Urine filtration membrane under a 4× objective, photographed by an automated digital microscope.
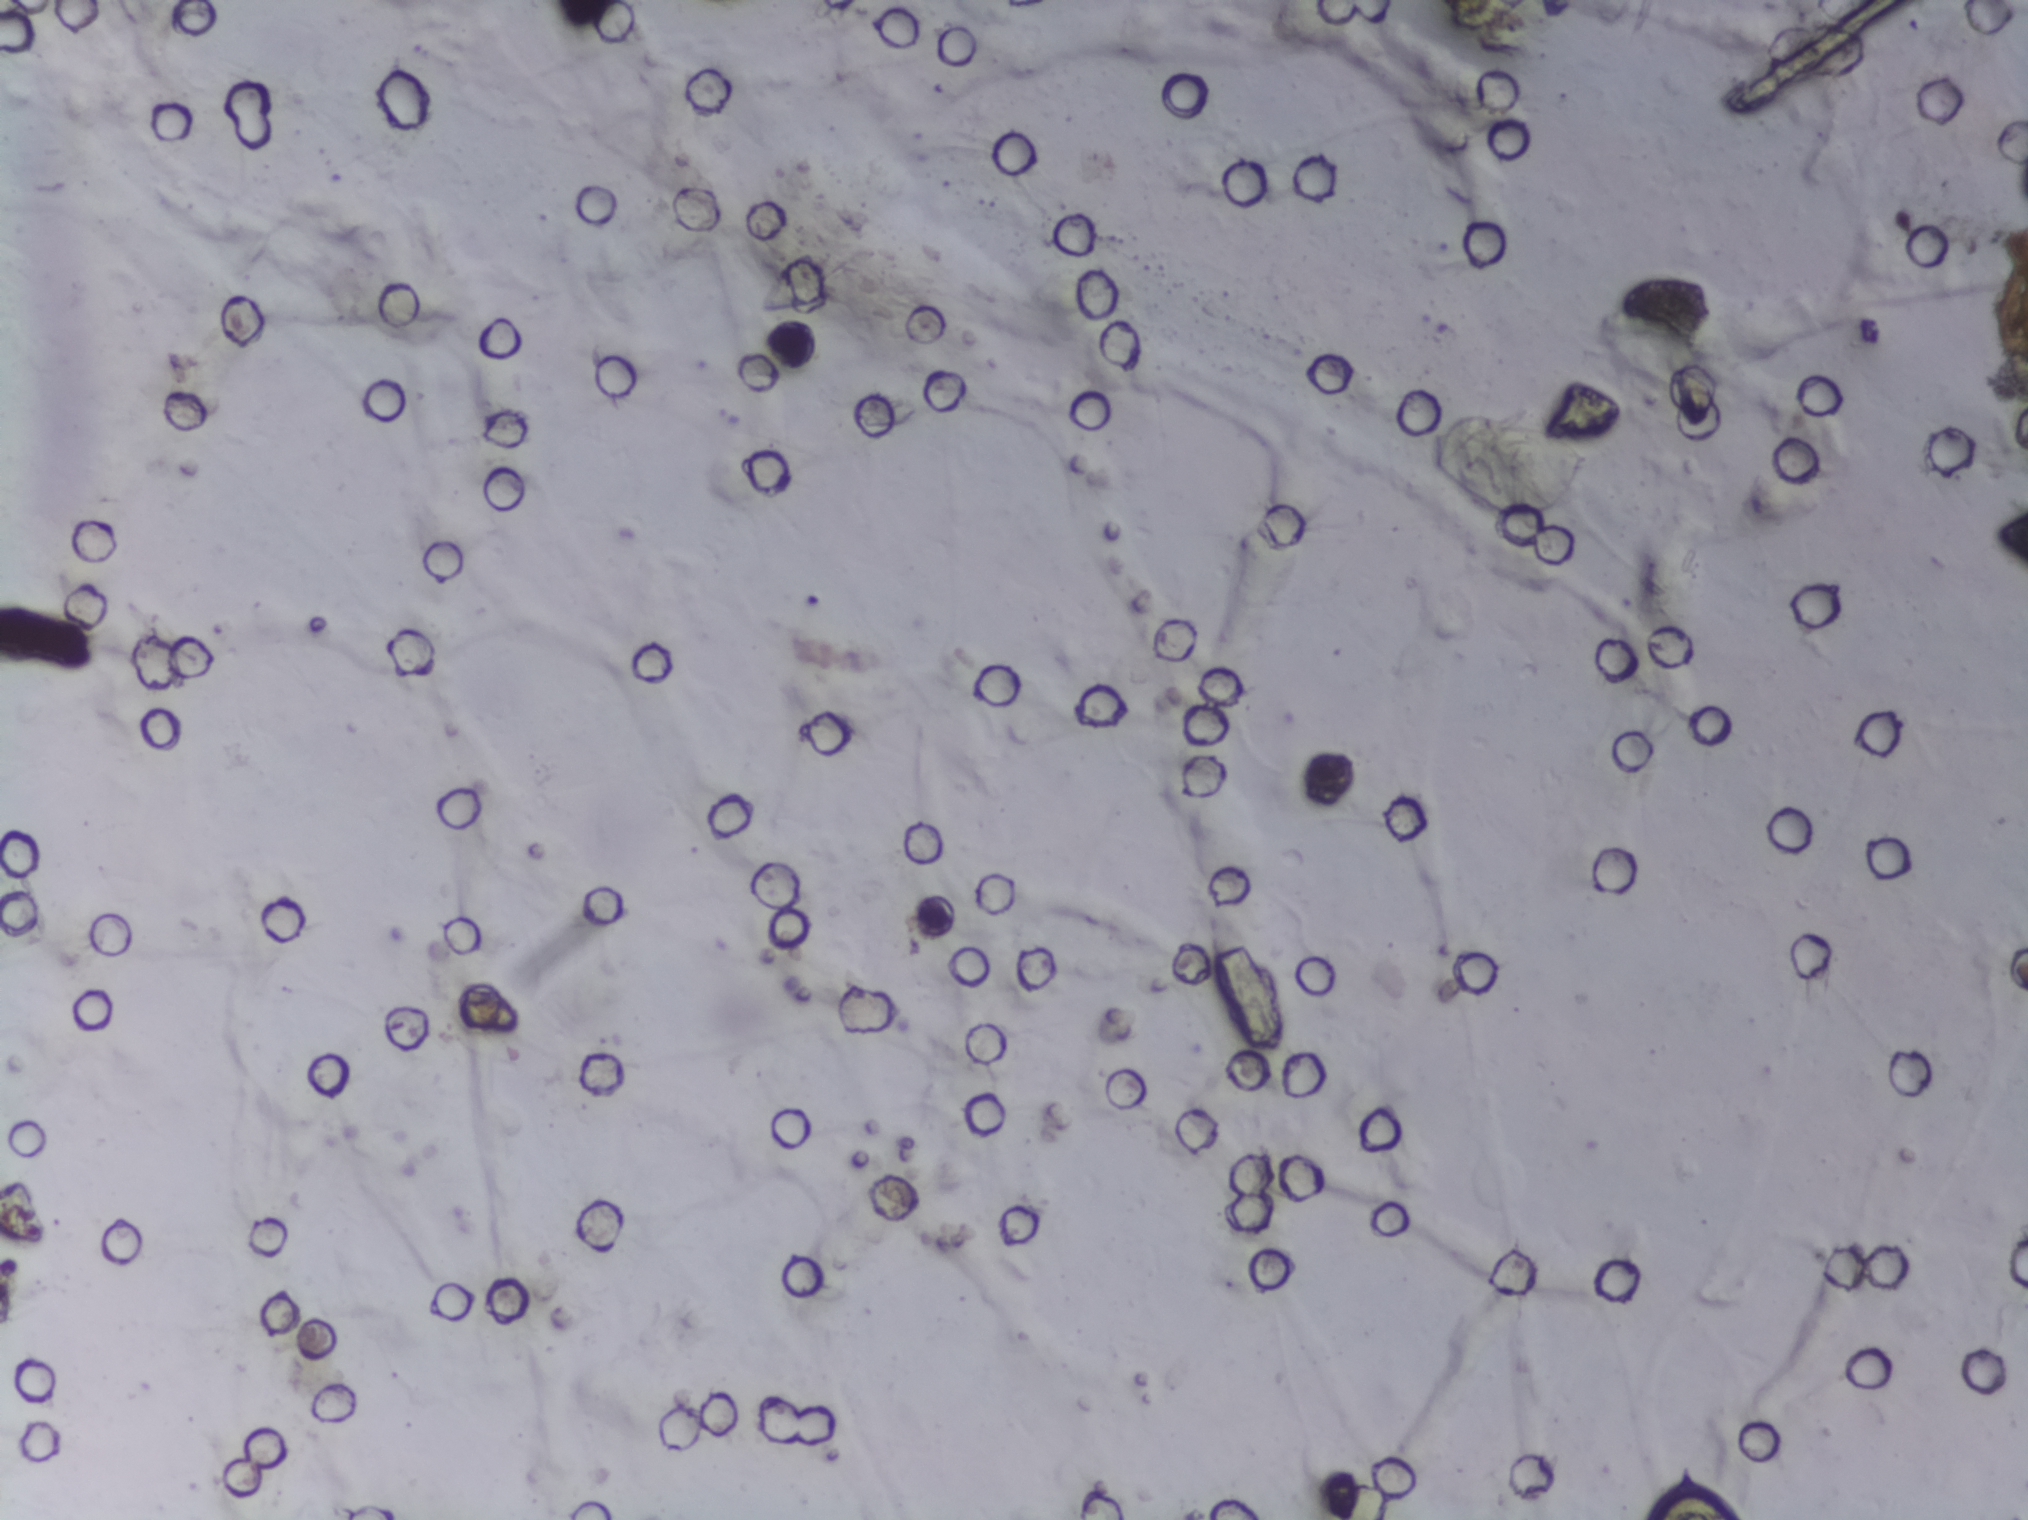
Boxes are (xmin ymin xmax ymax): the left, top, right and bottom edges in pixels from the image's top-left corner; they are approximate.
Schistosoma eggs are outlined in the expert annotation at (xmin=1423 ymin=413 xmax=1595 ymax=529). About 0.5% of the image's pixels are marked (the marked pixels themselves, not the box around them). An outlined area can hold more than one egg.